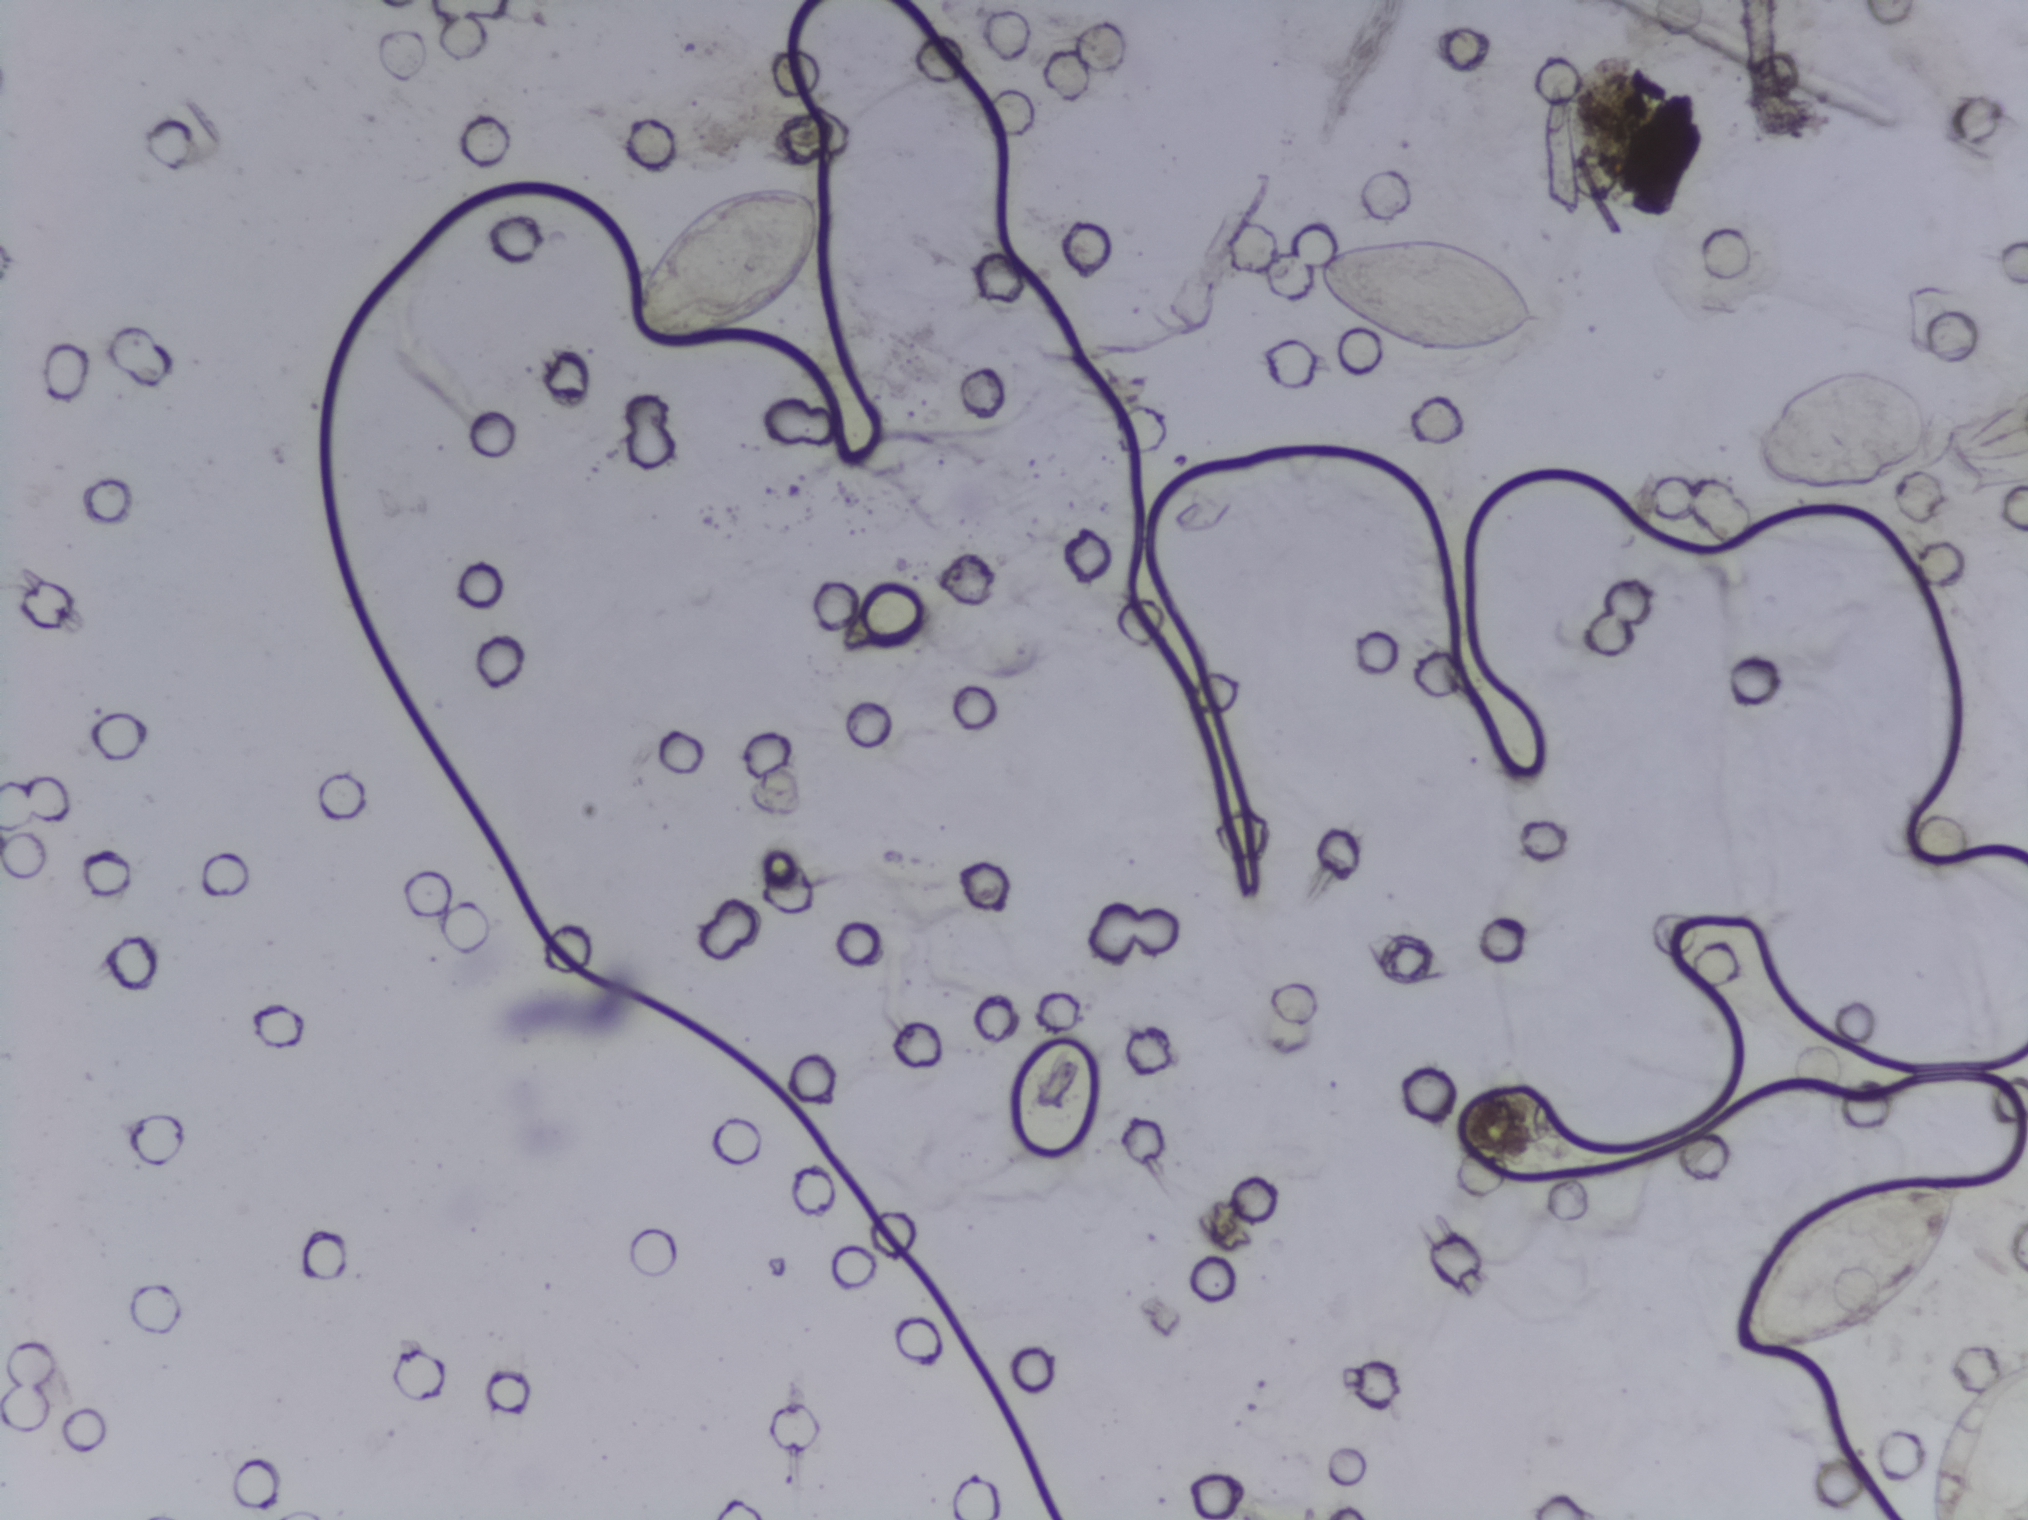
Photomicrograph of a urine filtration membrane, 4× objective.
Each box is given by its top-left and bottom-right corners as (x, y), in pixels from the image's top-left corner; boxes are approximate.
Areas outlined as Schistosoma eggs, left to right:
1. top-left (630, 183), bottom-right (822, 346)
2. top-left (1314, 236), bottom-right (1542, 353)
3. top-left (1734, 1176), bottom-right (1966, 1355)
4. top-left (1920, 1352), bottom-right (2027, 1519) (reaching the right and bottom edges of the frame)
Eggs that touch can end up inside the same outlined area.